One field of view of a urine filter membrane, 4× objective, 2028 × 1520 pixels.
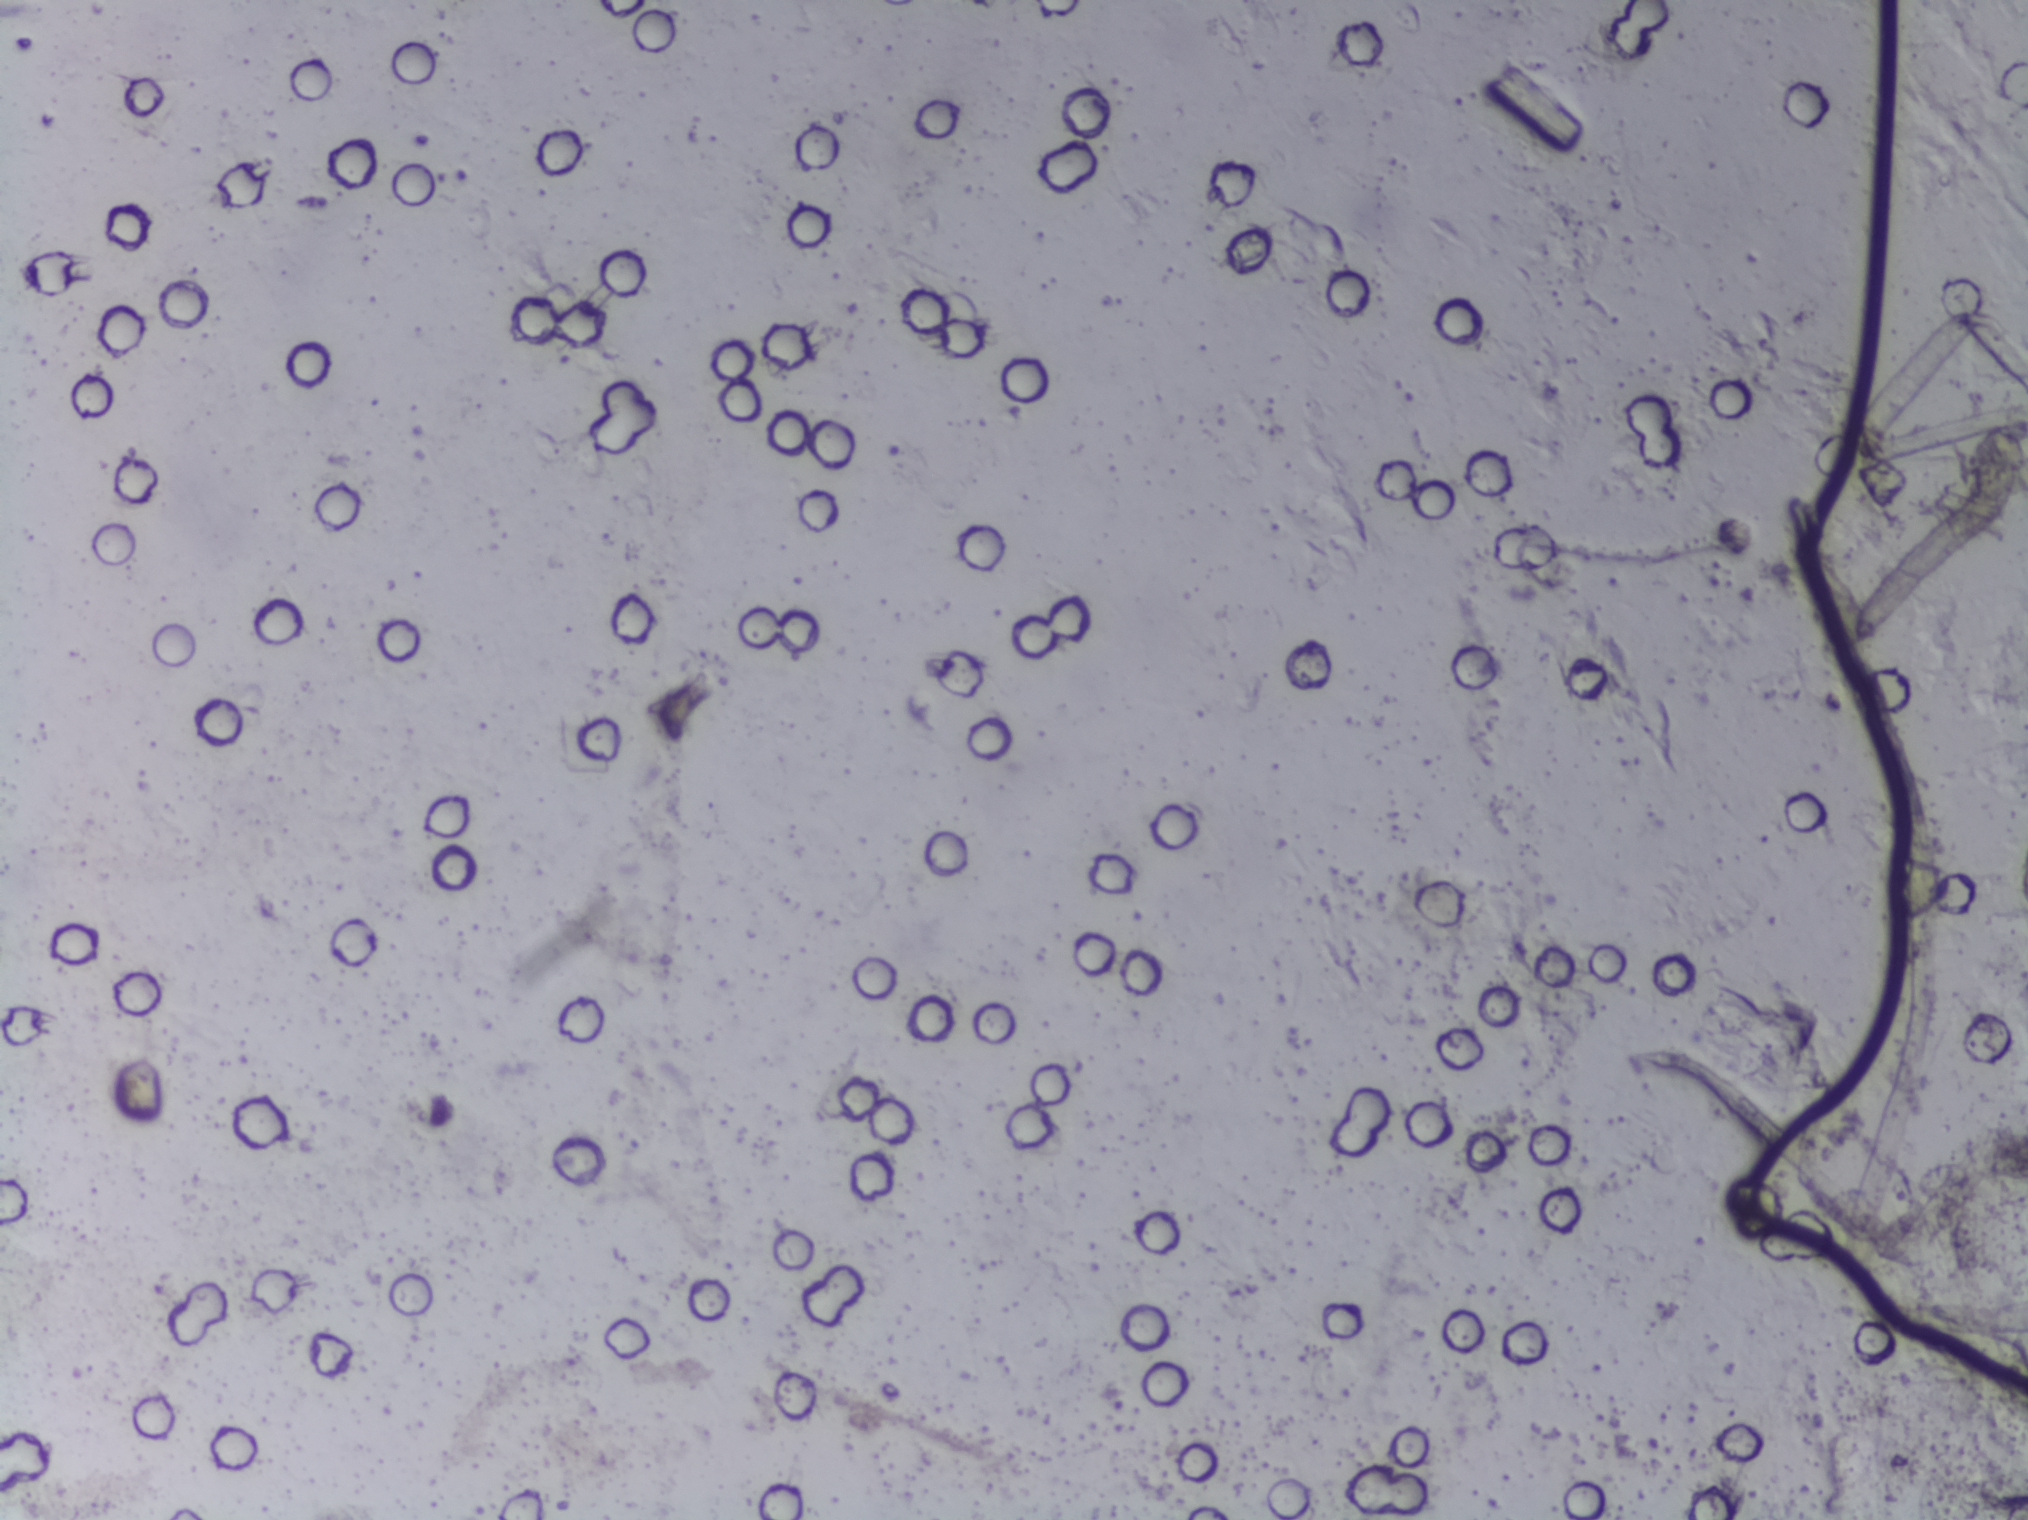
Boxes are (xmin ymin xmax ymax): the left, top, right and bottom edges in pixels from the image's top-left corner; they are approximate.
No Schistosoma egg is outlined in this image's expert annotation.